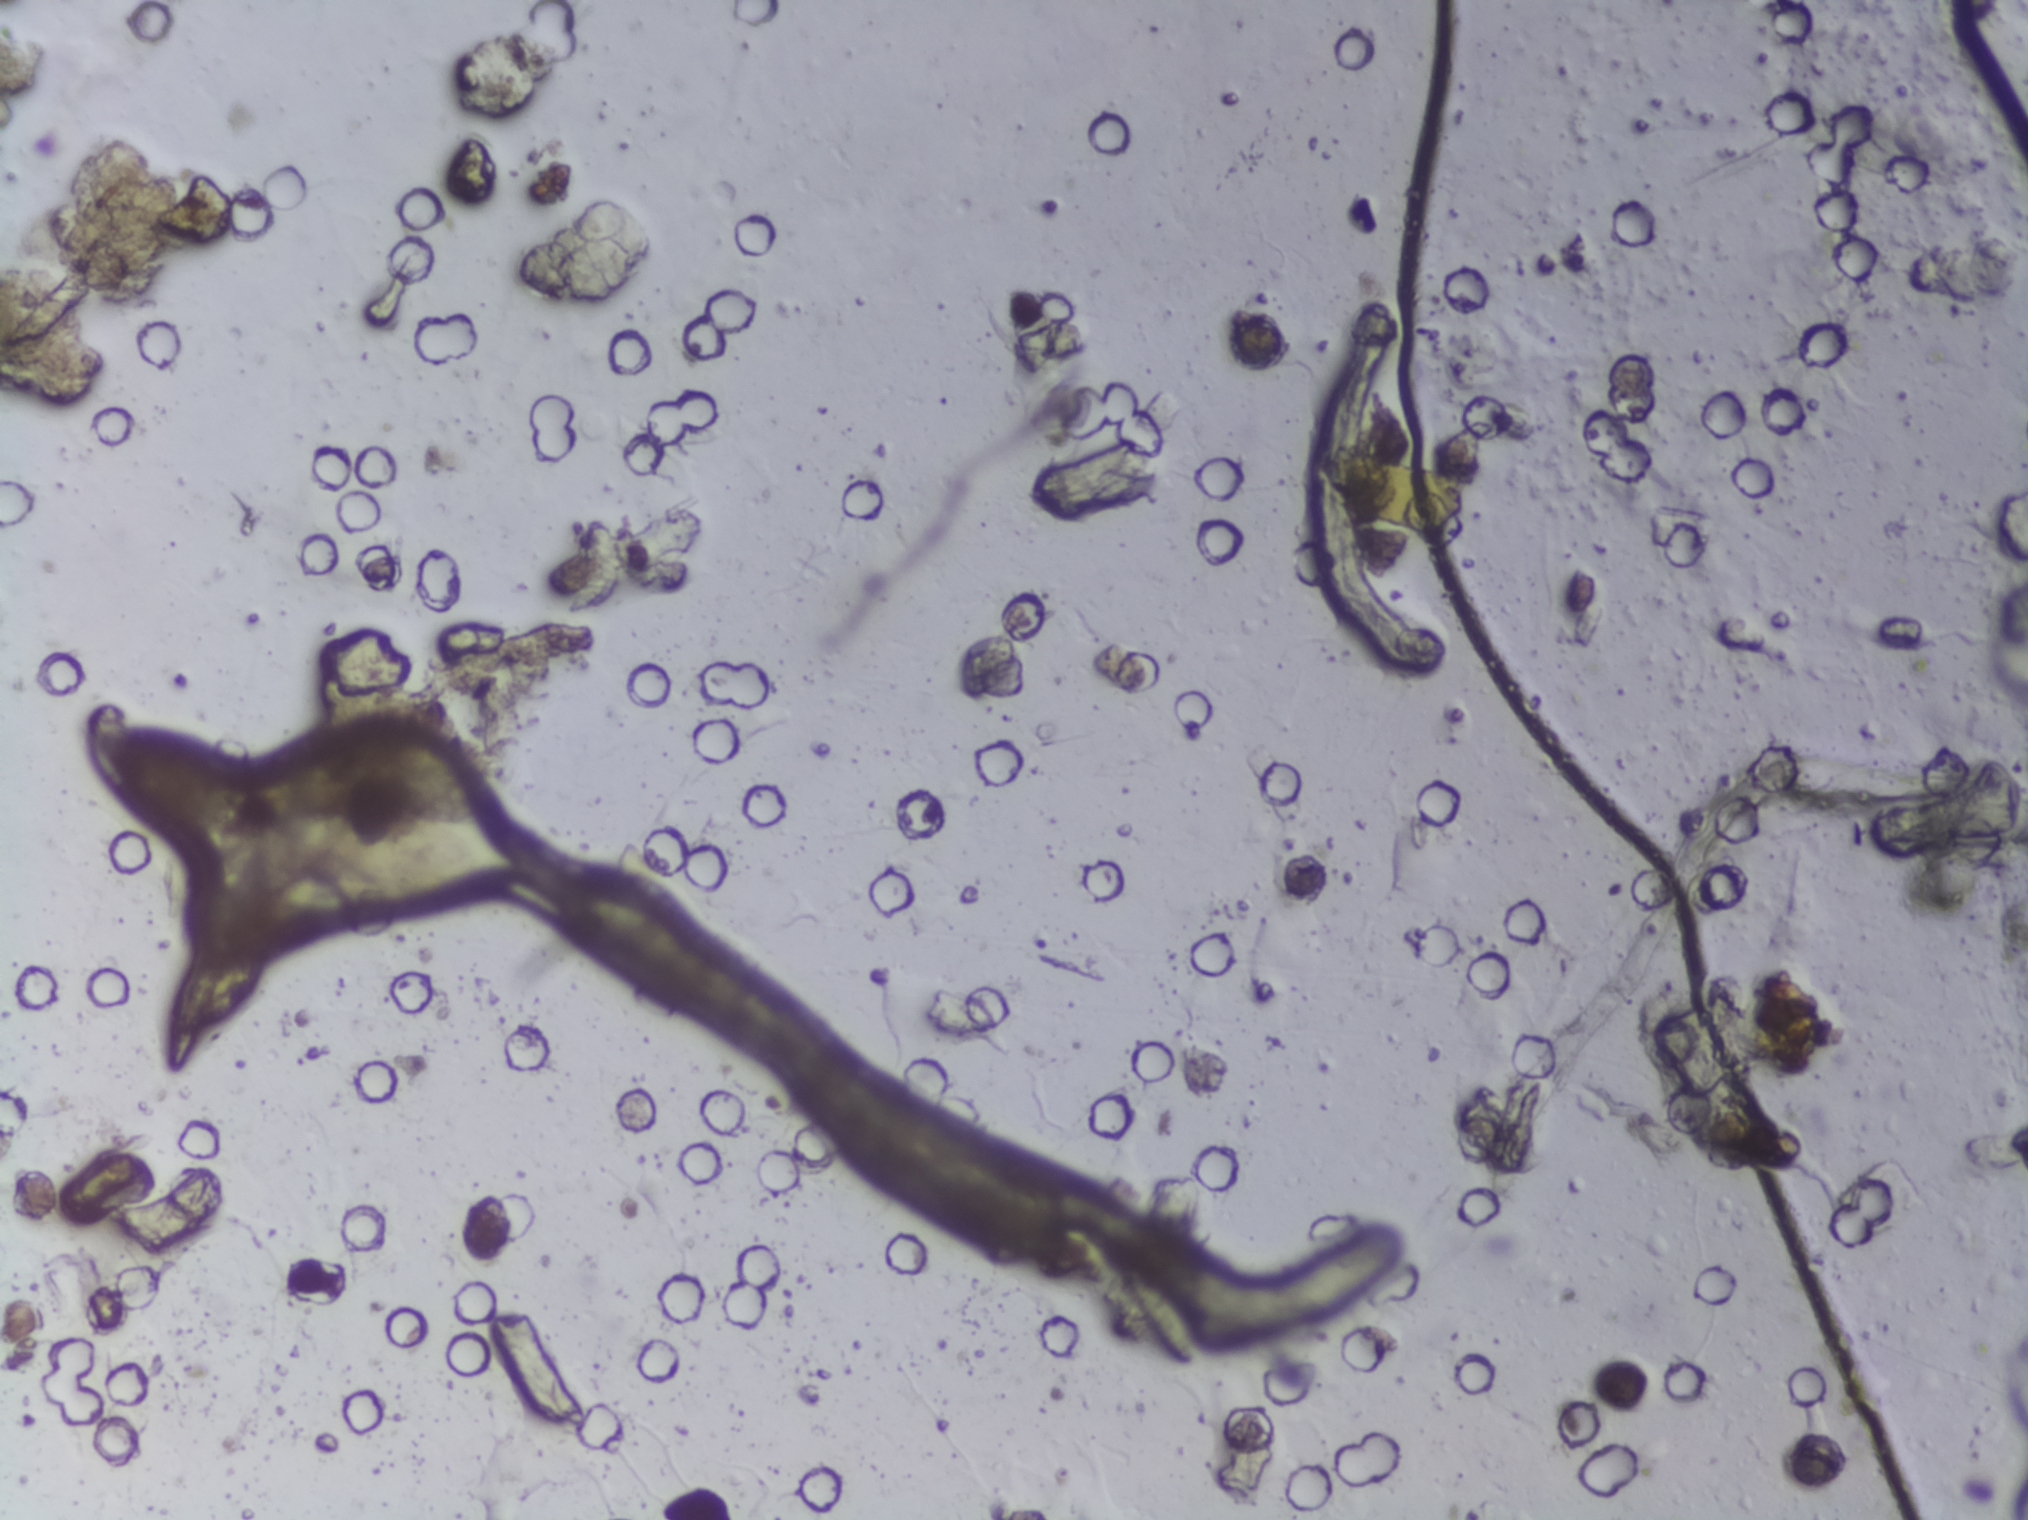
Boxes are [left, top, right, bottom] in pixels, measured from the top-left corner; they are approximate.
Two areas of this image are outlined as Schistosoma eggs, from left to right: [89, 722, 292, 843] and [151, 891, 275, 1039]. Eggs that touch can end up inside the same outlined area.
One field of view of a urine filter membrane, 4× objective, 2028 × 1520 pixels.